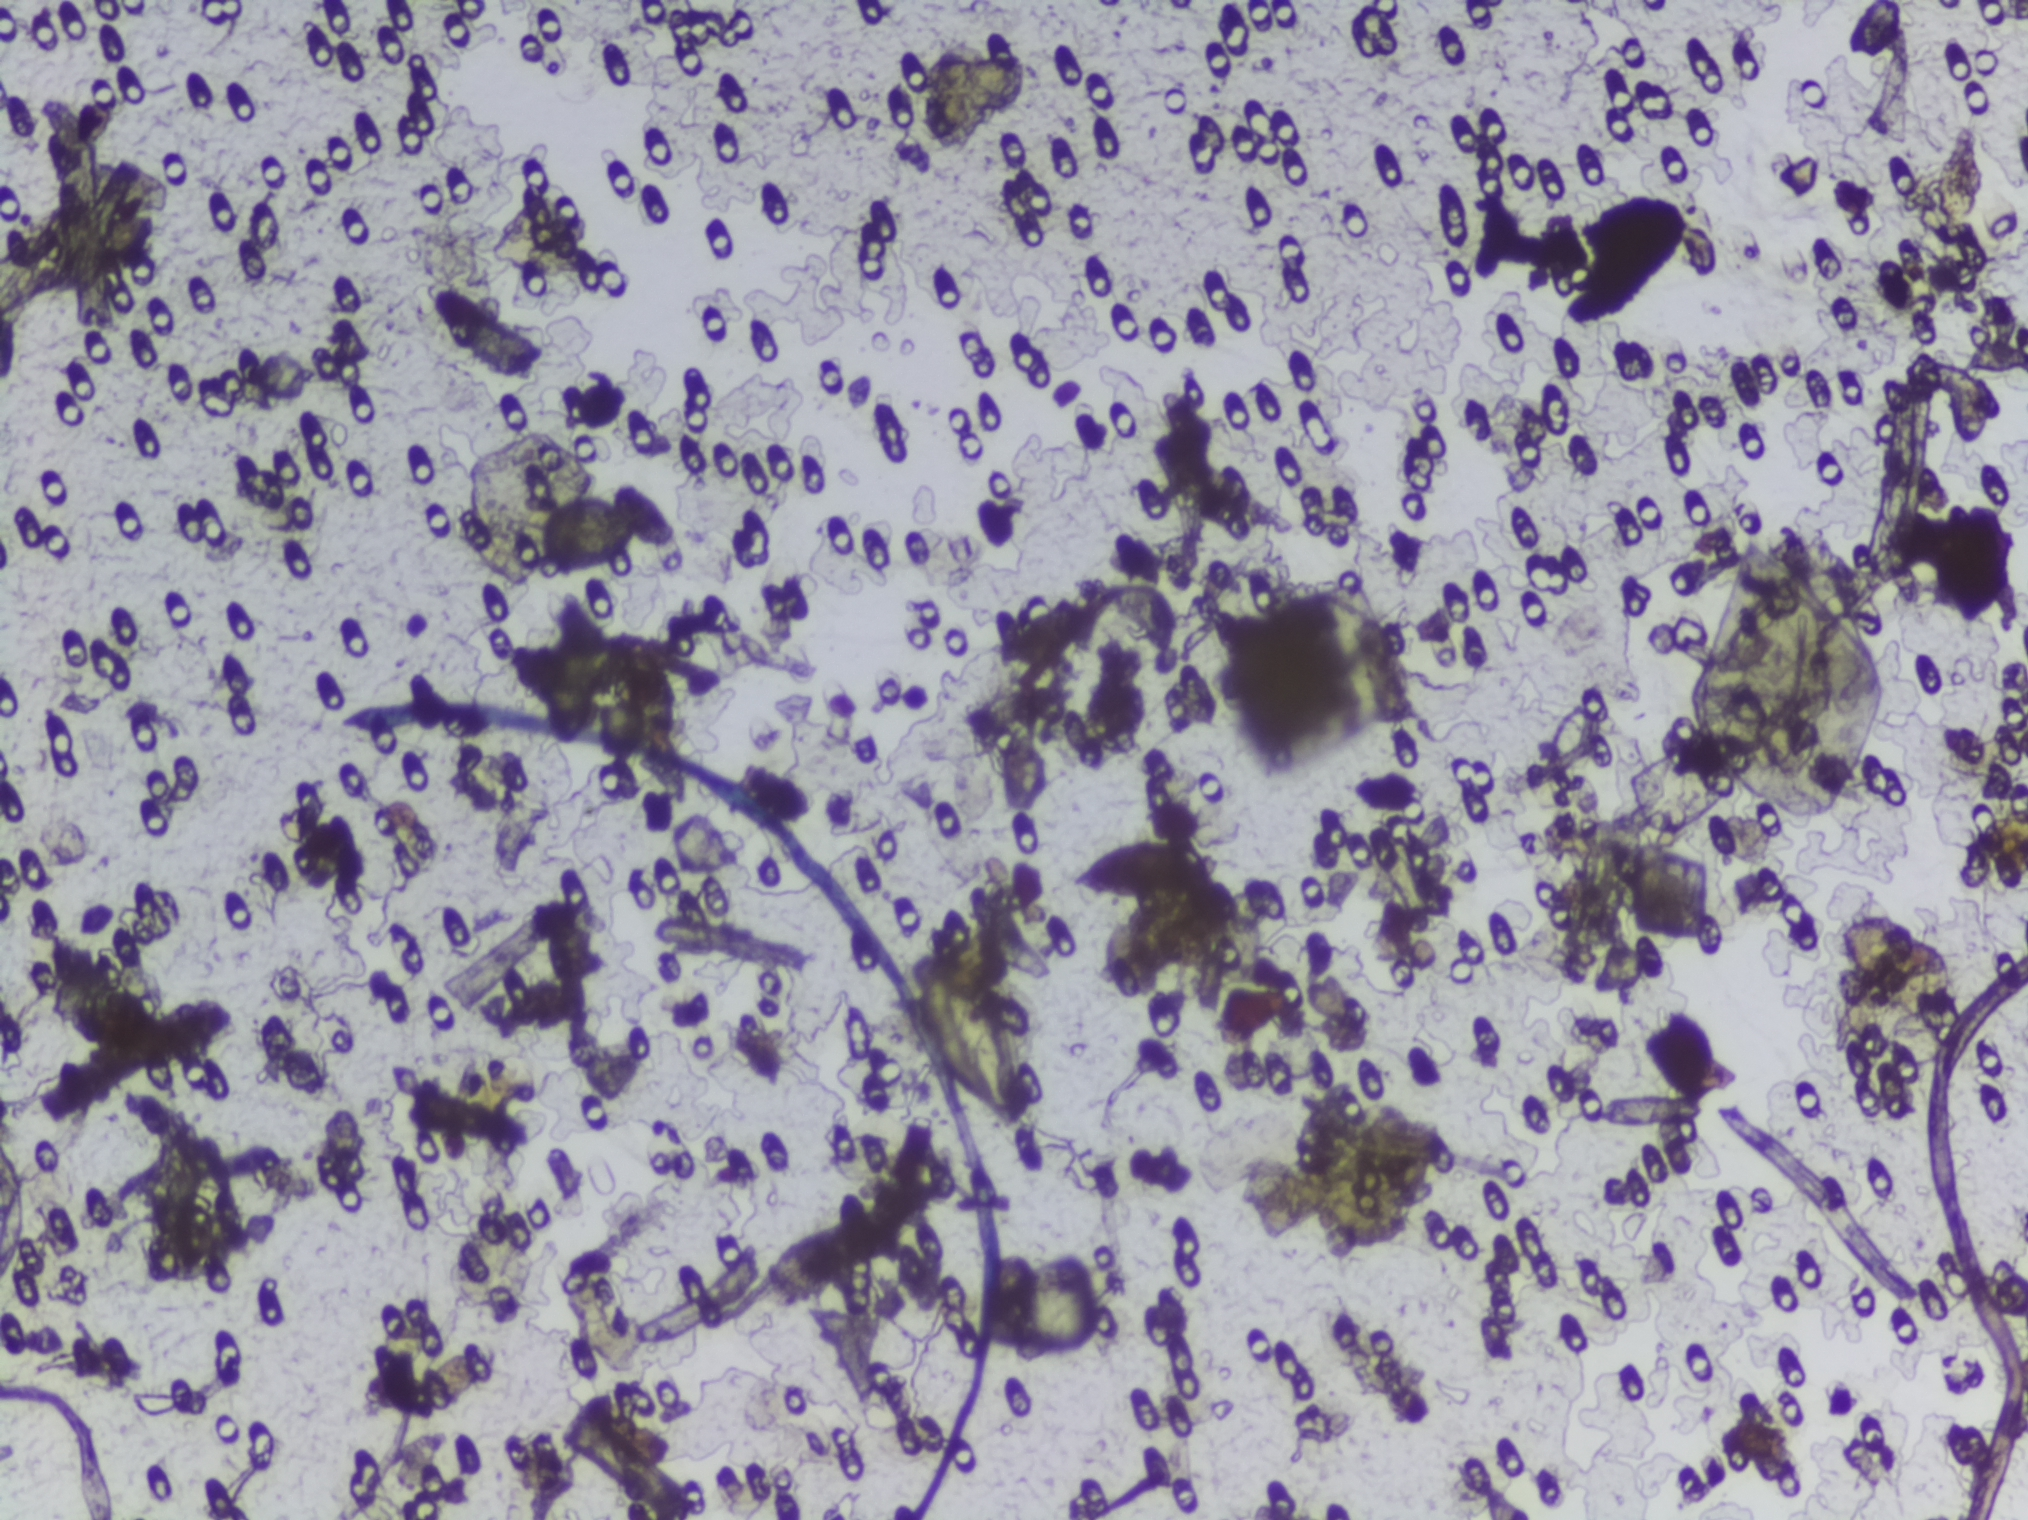
Microscope photograph (4× objective) of a membrane that a urine sample was filtered through.
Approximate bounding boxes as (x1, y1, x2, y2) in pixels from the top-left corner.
Findings: four areas outlined as Schistosoma eggs. Locations, left to right: (35, 919, 165, 1061); (131, 1104, 242, 1287); (918, 928, 1042, 1138); (1067, 823, 1224, 910). About 1.8% of the image's pixels are marked (the marked pixels themselves, not the boxes around them). A single outlined area may contain several eggs.